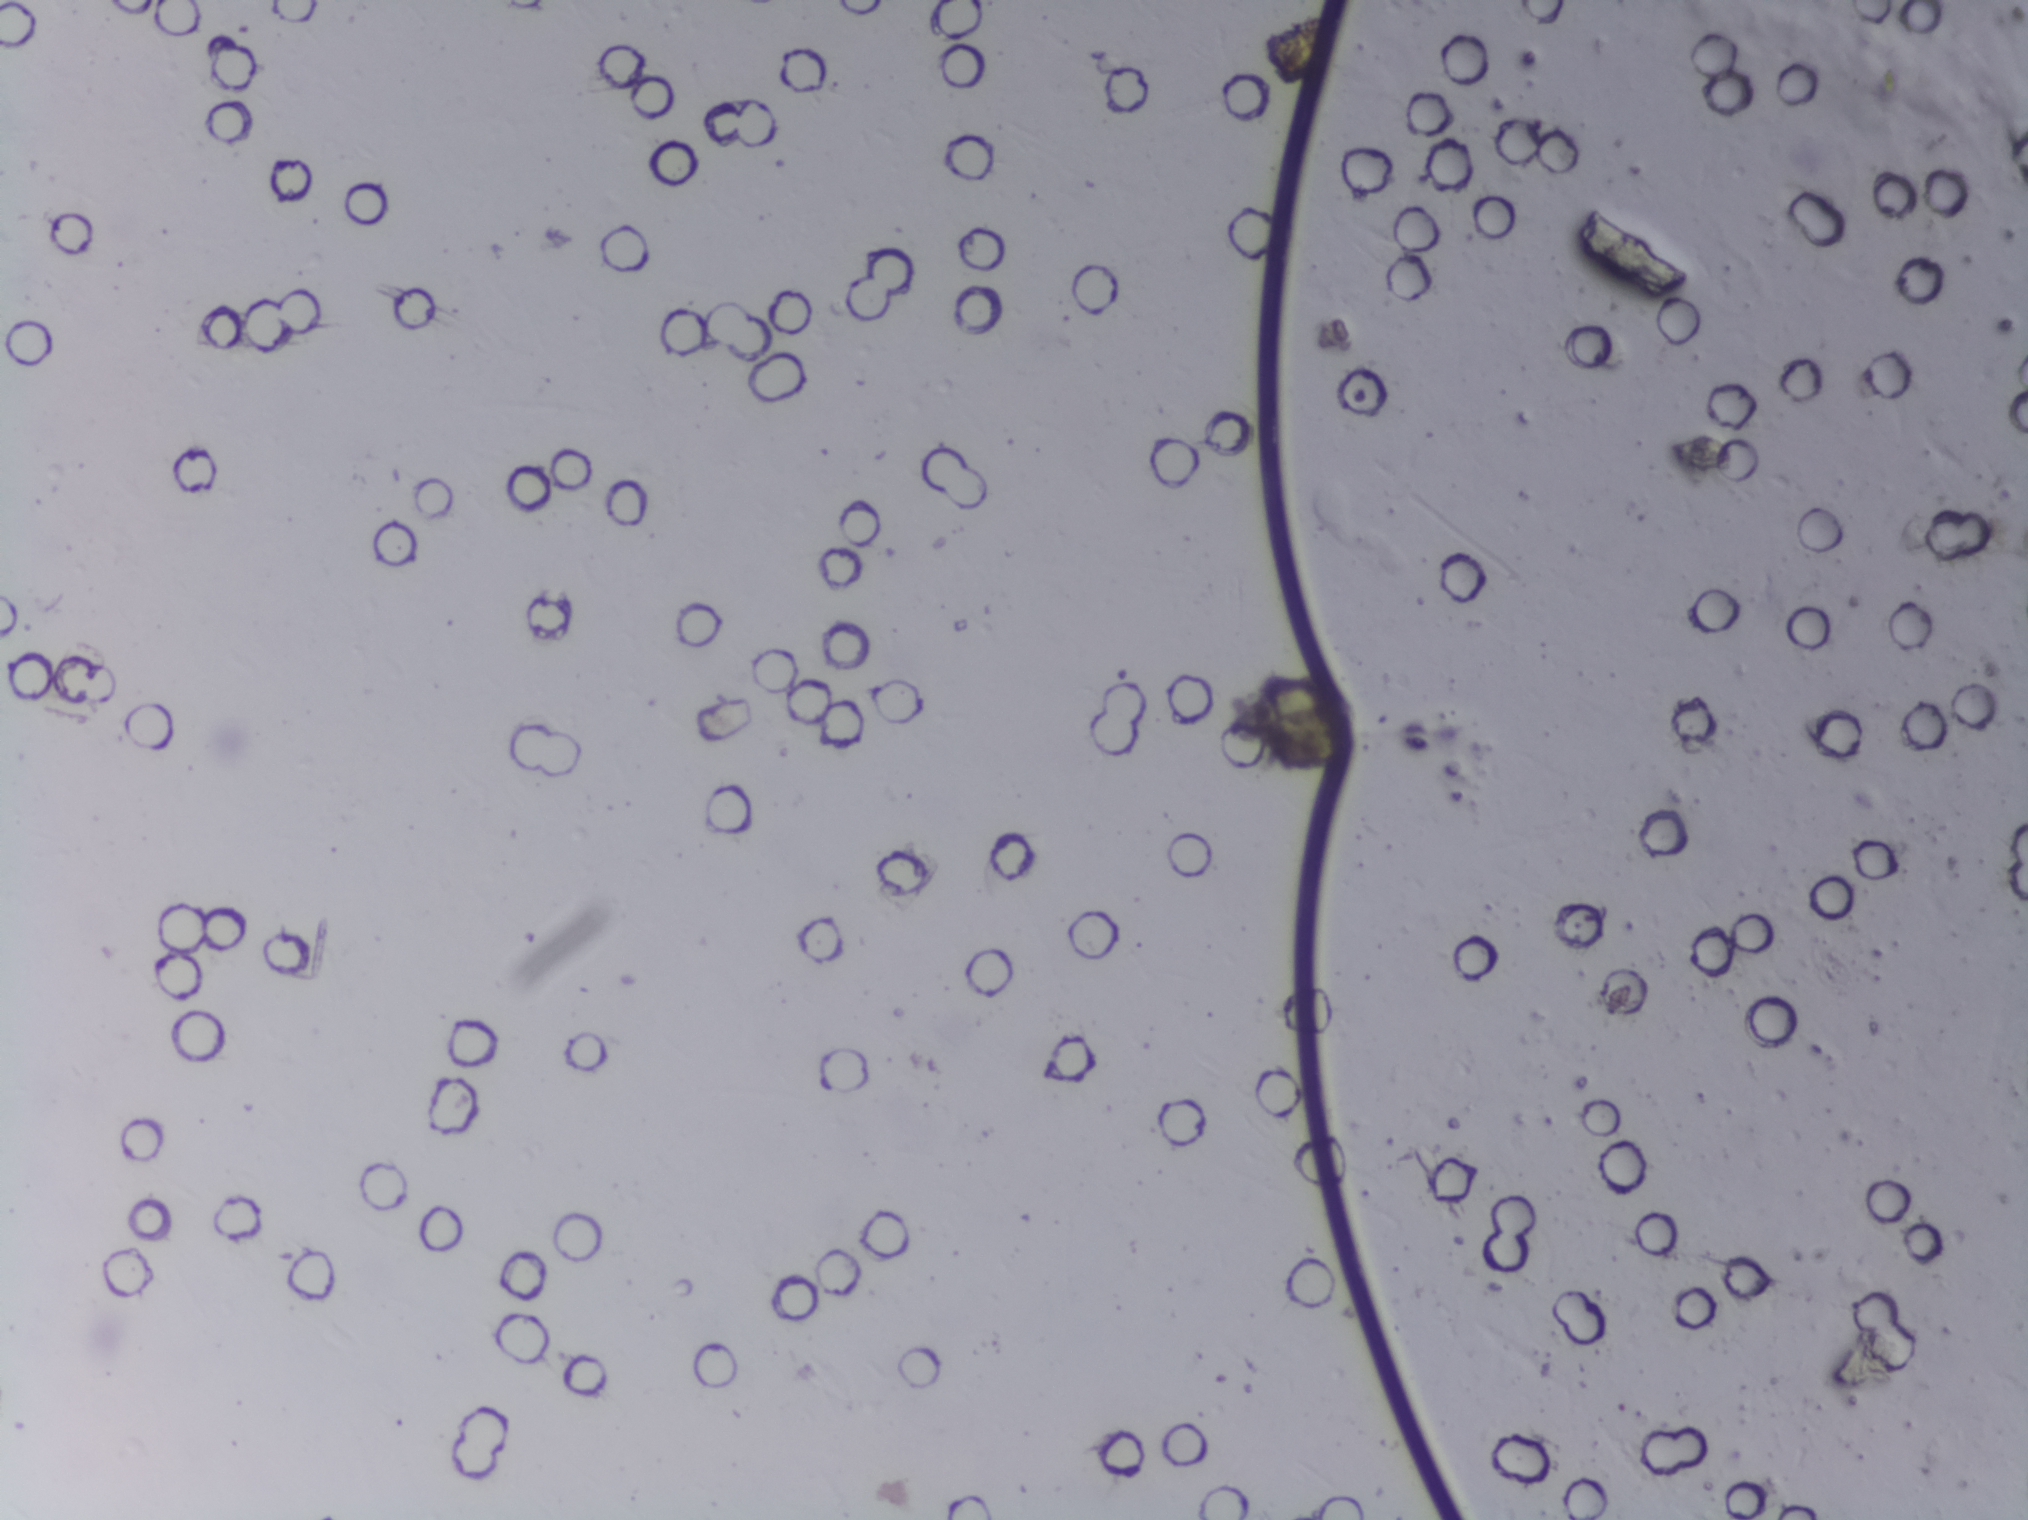
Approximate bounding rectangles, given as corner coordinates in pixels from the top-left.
No Schistosoma egg is outlined in this image's expert annotation.
One field of view of a urine filter membrane, 4× objective, 2028 × 1520 pixels. Field of view: about 1.5 mm wide and 1.1 mm high.